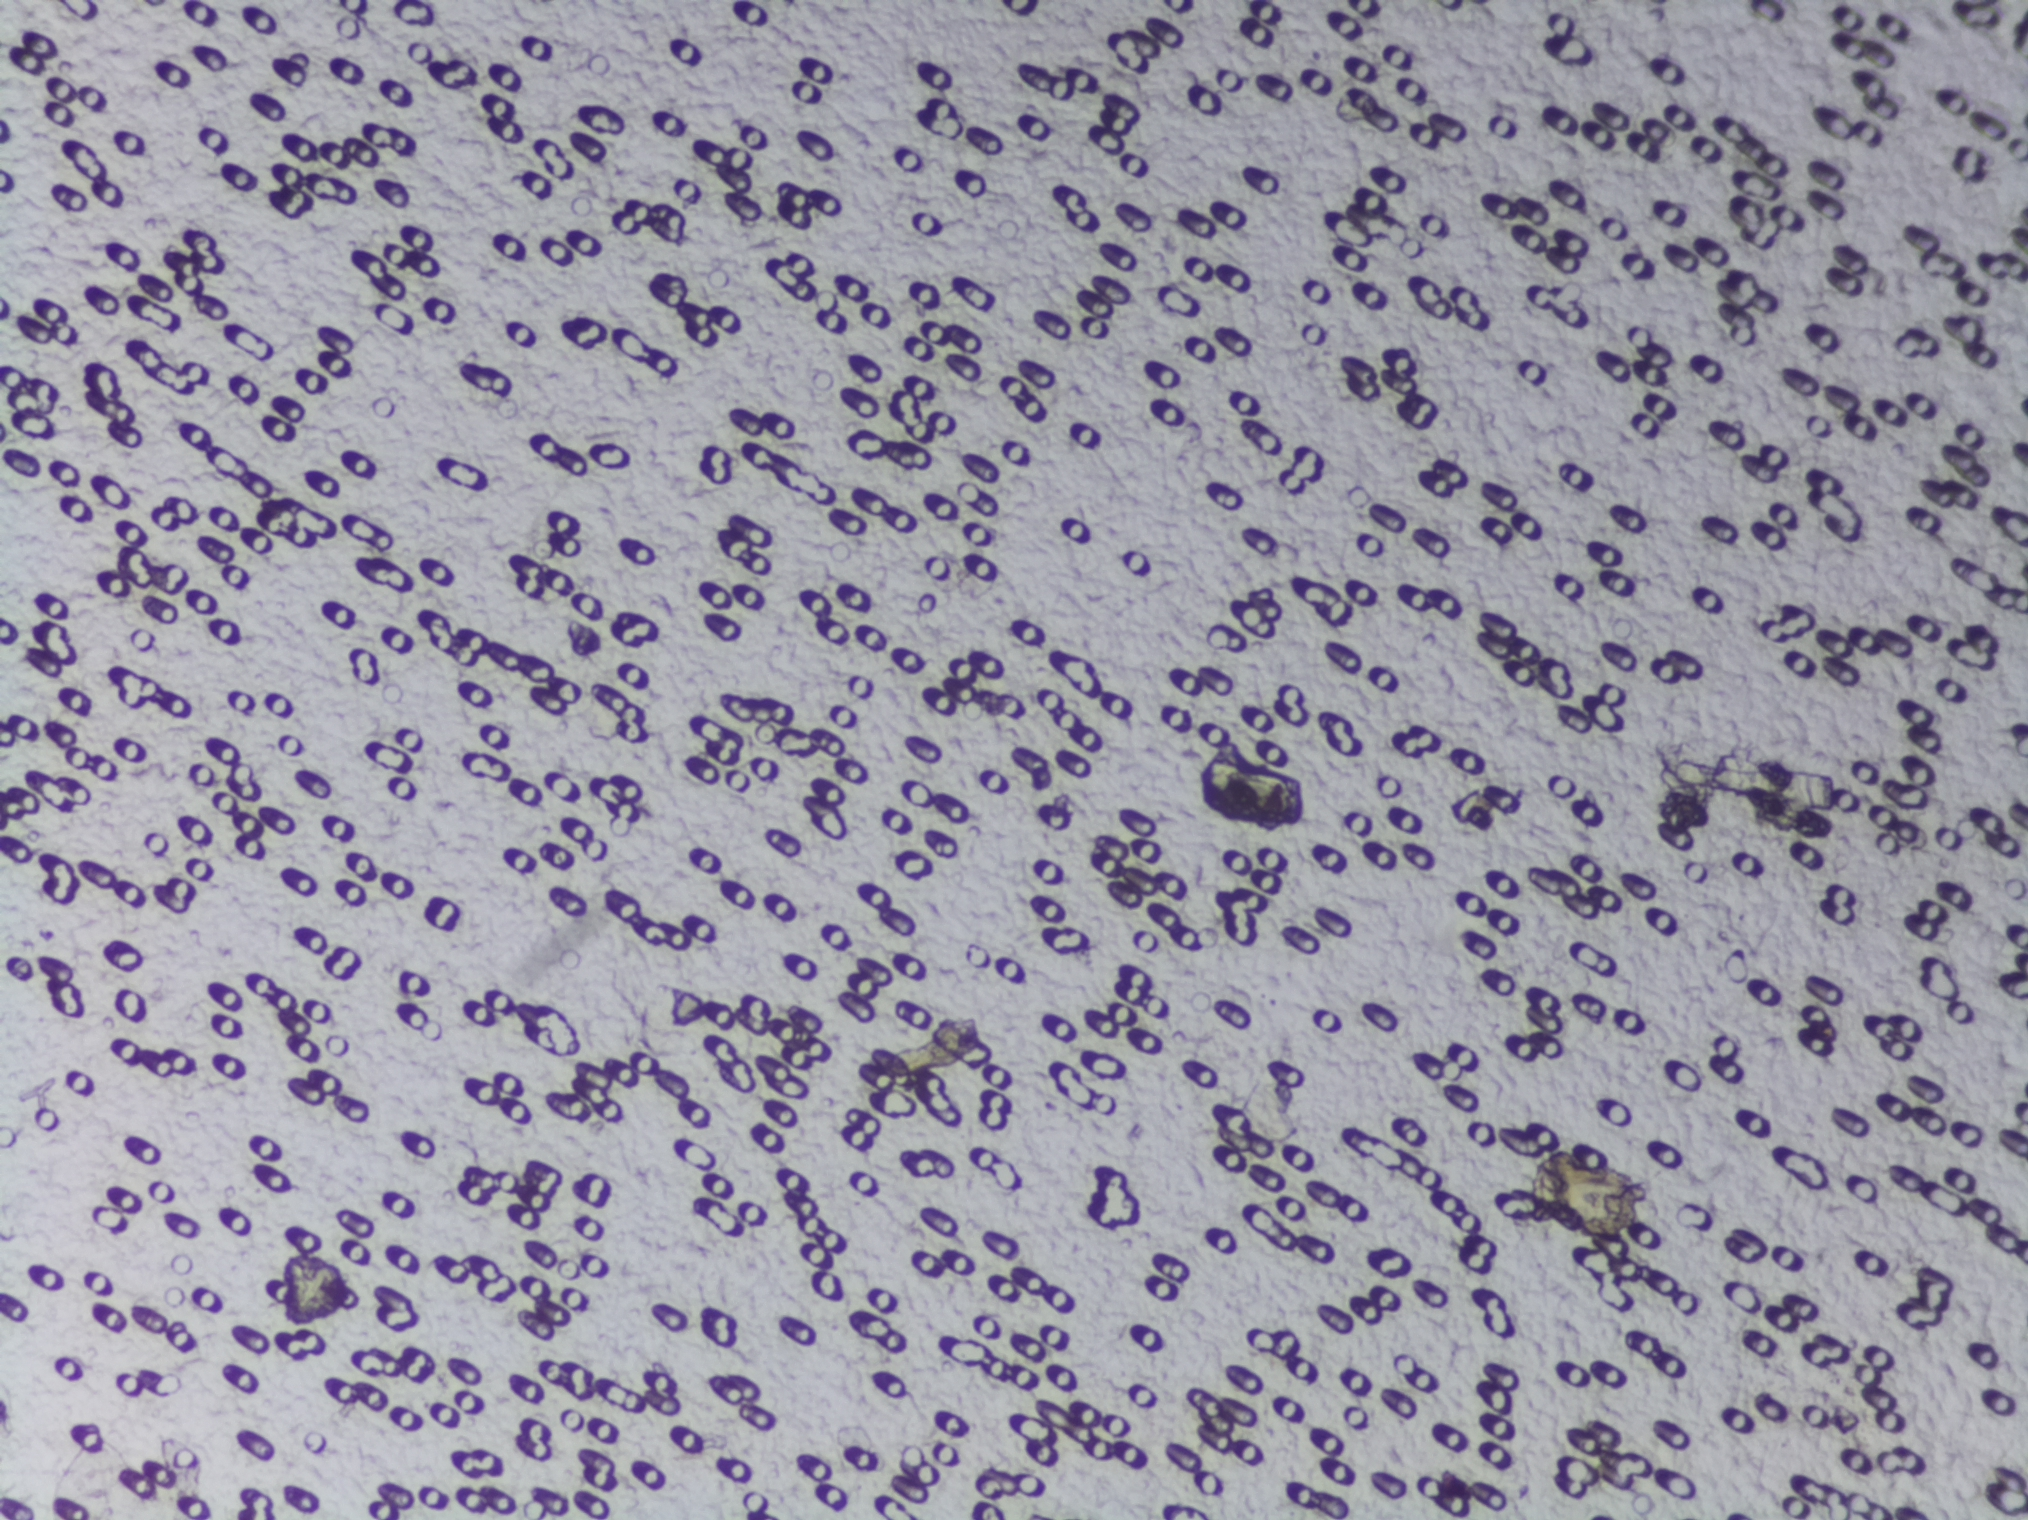
Urine filter membrane photographed through a 4× microscope objective. The image covers about 1.5 × 1.1 mm of the membrane.
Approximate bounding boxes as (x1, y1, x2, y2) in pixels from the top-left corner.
Schistosoma eggs are outlined in the expert annotation at (281, 1249, 352, 1326) and (1521, 1147, 1650, 1235) (left to right). Eggs that touch can end up inside the same outlined area.